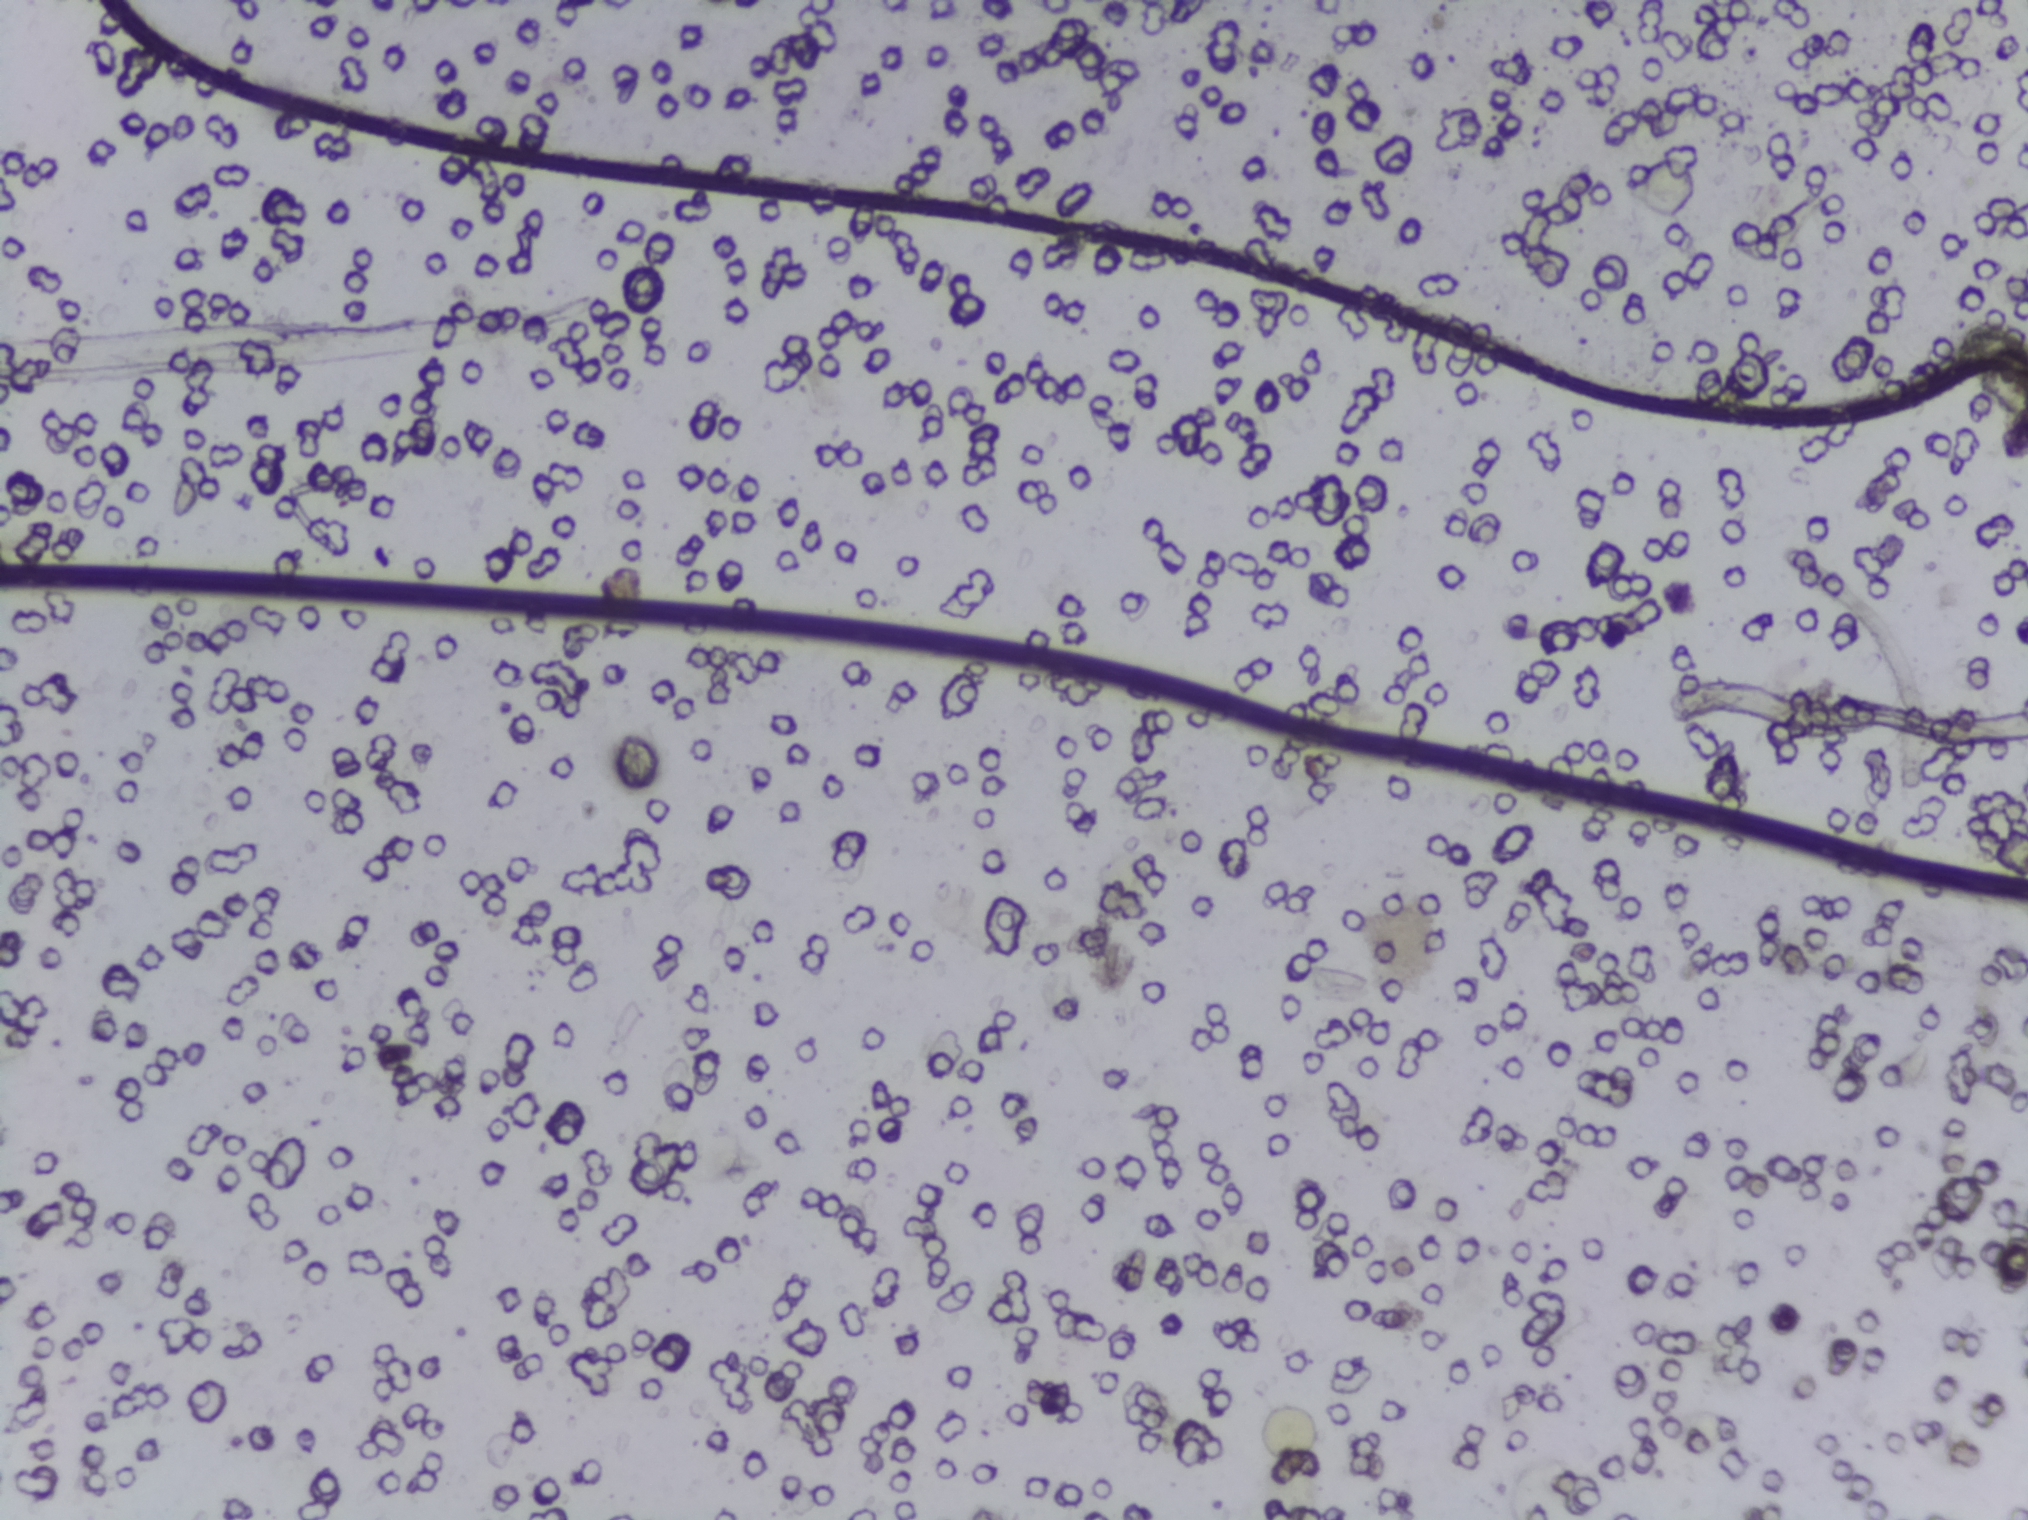
Urine filtration membrane under a 4× objective, photographed by an automated digital microscope.
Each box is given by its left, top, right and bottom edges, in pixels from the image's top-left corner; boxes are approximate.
The expert annotation outlines no Schistosoma egg in this image.